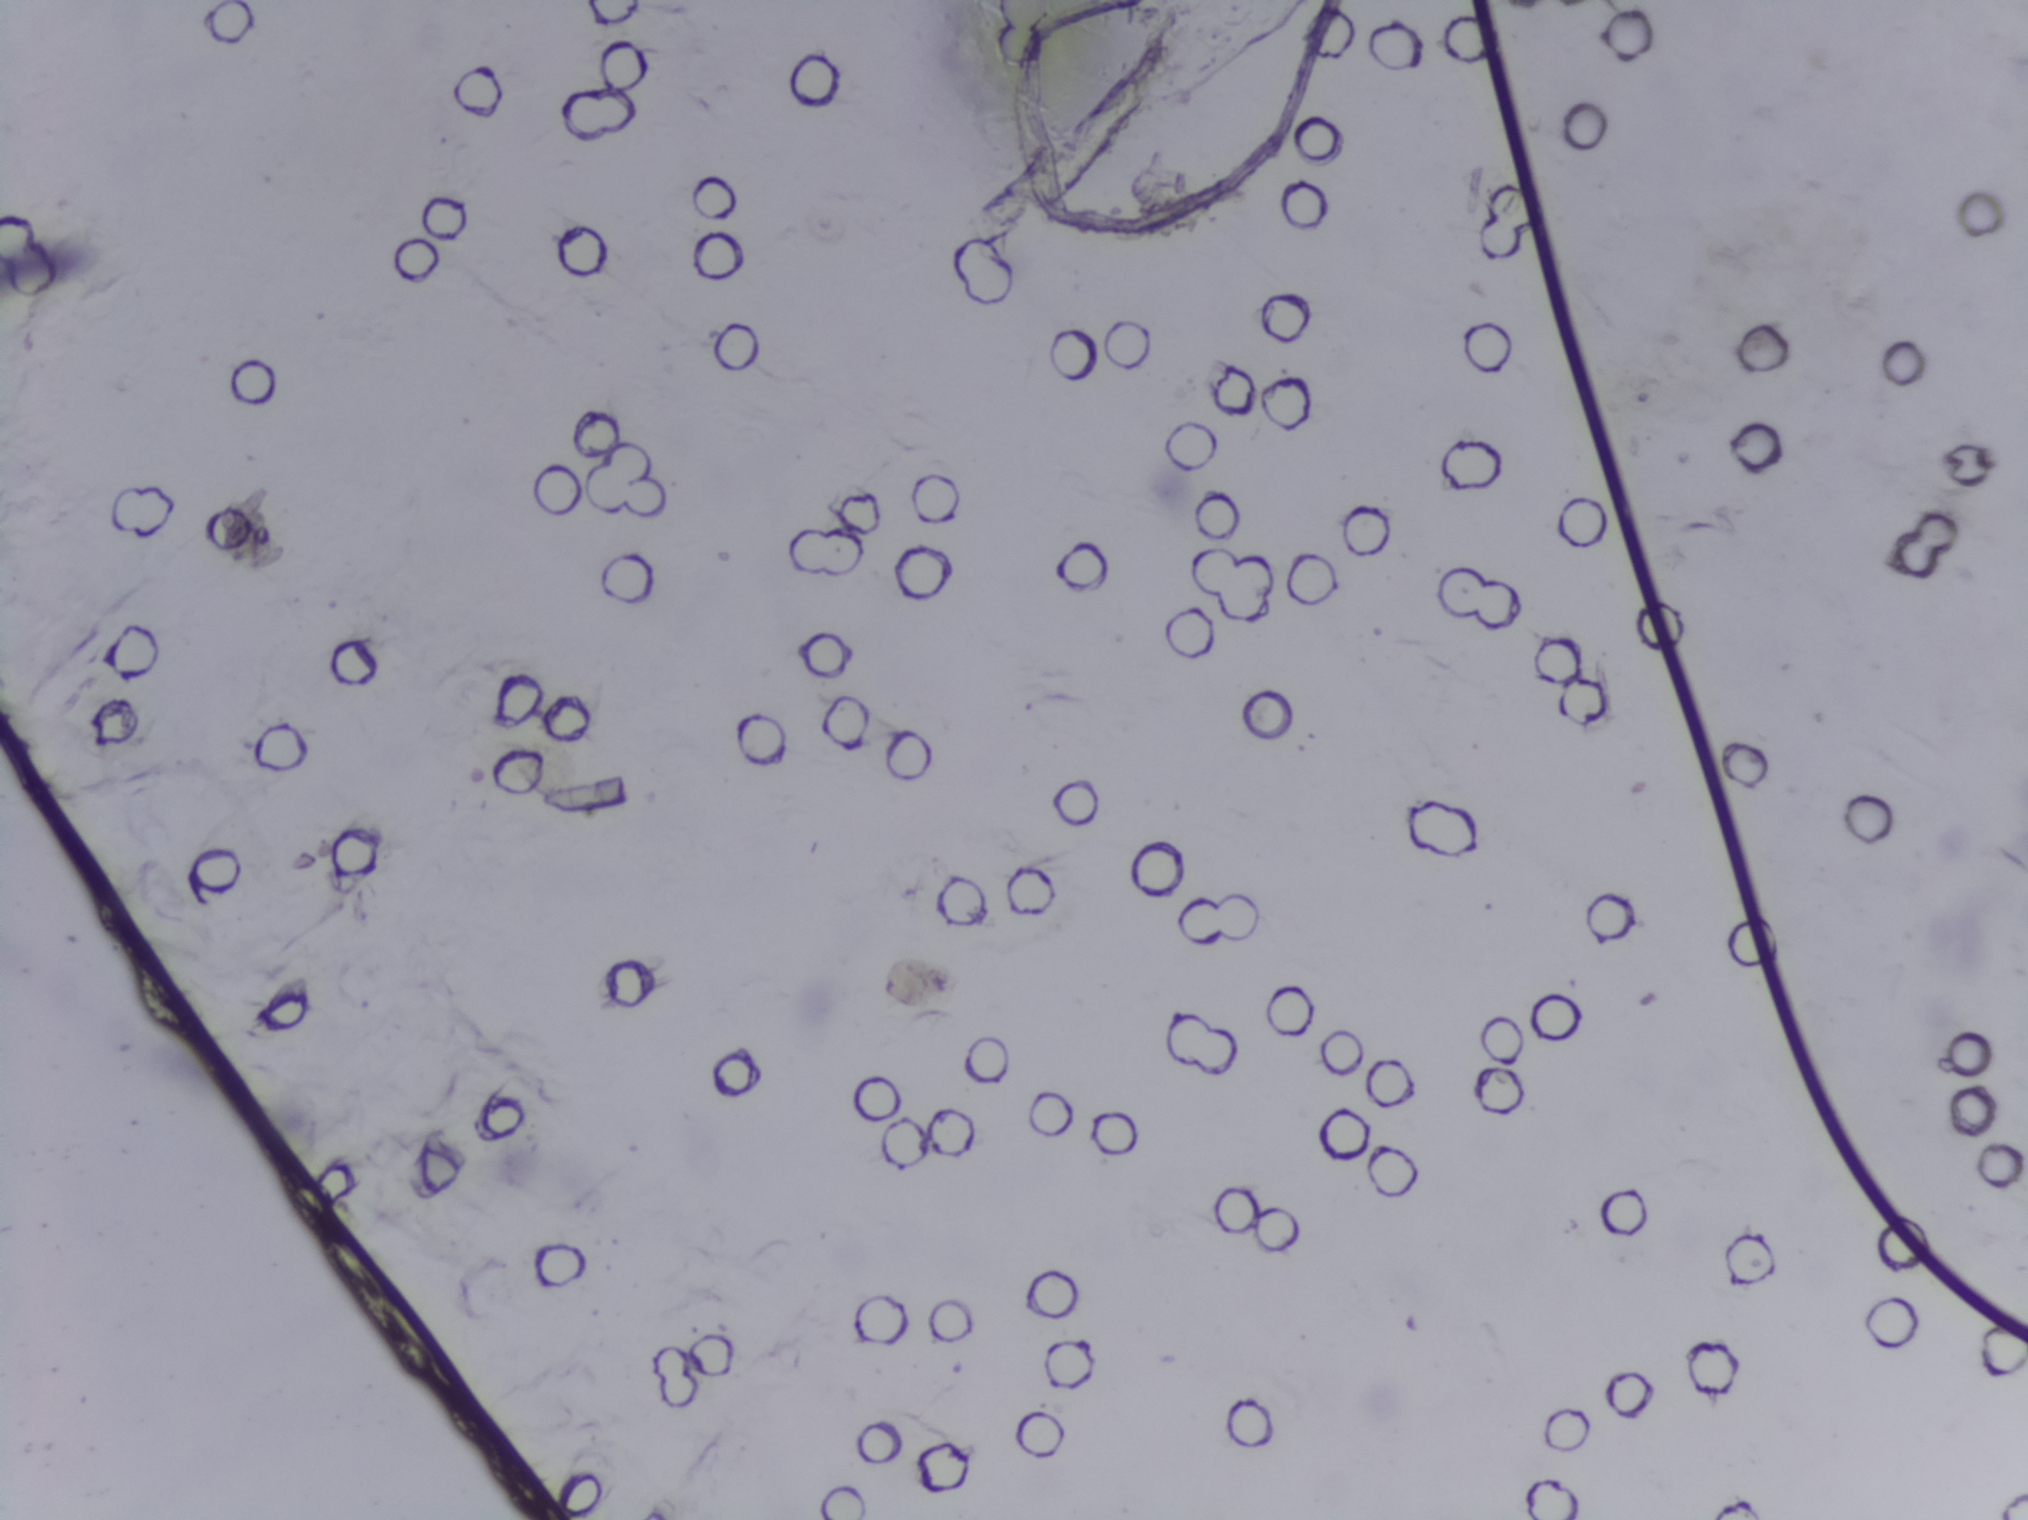
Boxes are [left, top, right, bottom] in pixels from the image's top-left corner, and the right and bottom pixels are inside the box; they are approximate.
No Schistosoma egg is outlined in this image's expert annotation.
Photomicrograph of a urine filtration membrane, 4× objective. The field of view is about 1.5 mm × 1.1 mm.